Urine filtration membrane under a 4× objective, photographed by an automated digital microscope.
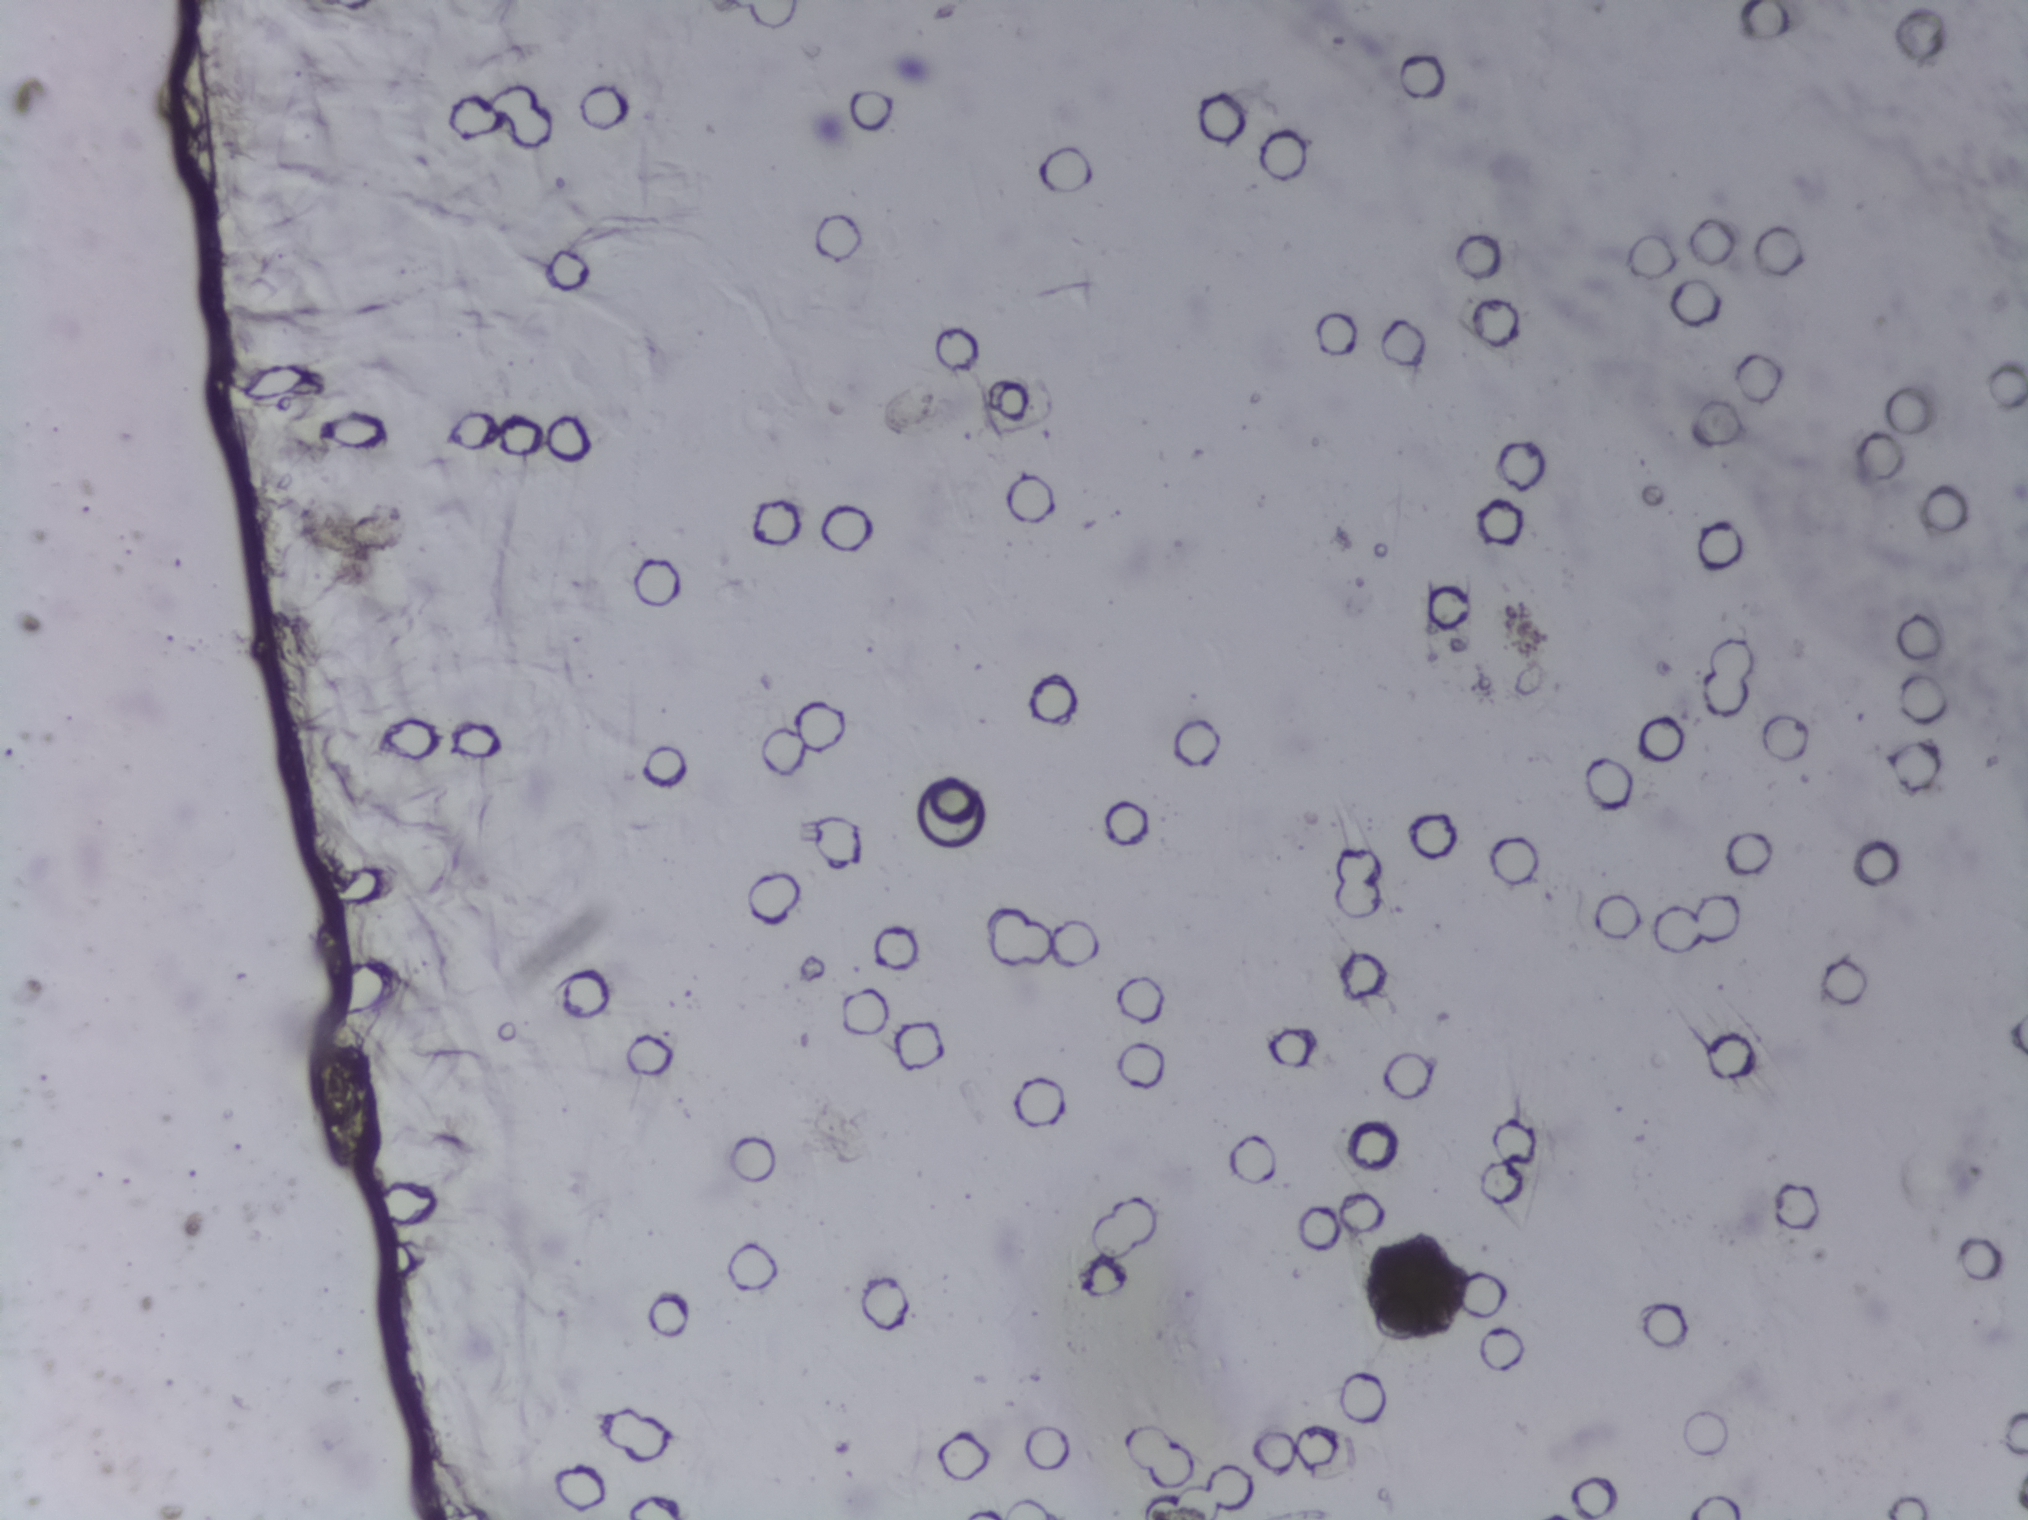
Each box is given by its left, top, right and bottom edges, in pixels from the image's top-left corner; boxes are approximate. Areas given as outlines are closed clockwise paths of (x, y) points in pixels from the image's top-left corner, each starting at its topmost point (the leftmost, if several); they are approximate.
The expert annotation outlines no Schistosoma egg in this image.